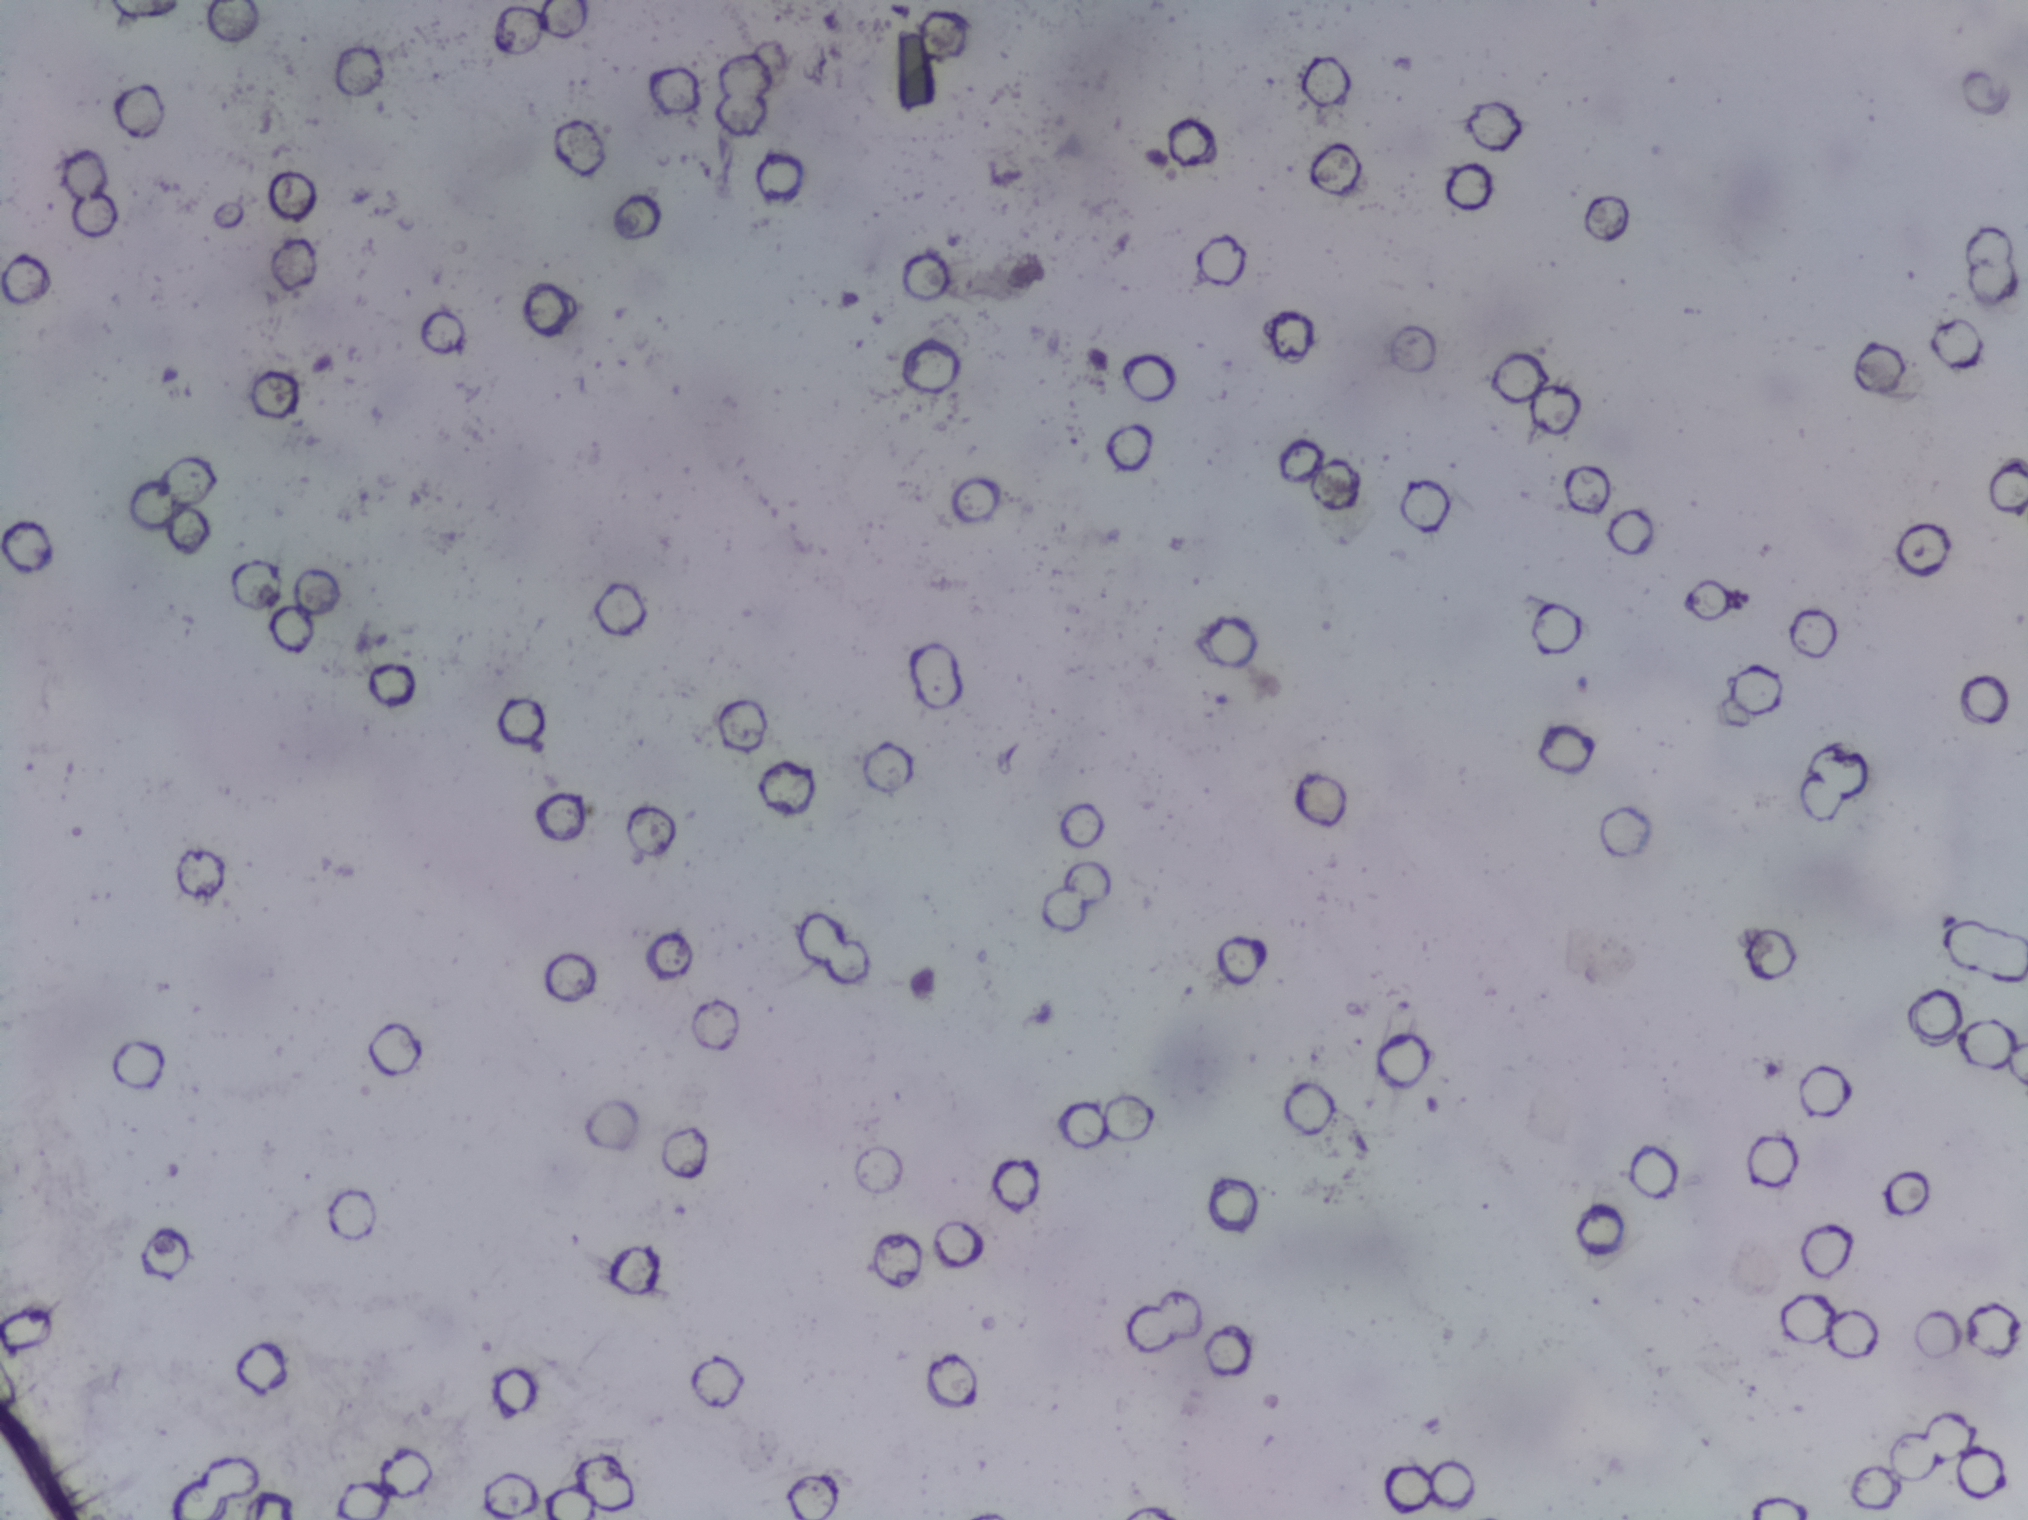
Photomicrograph of a urine filtration membrane, 4× objective.
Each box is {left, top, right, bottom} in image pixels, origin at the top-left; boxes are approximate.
The expert annotation marks no Schistosoma egg in this field of view.